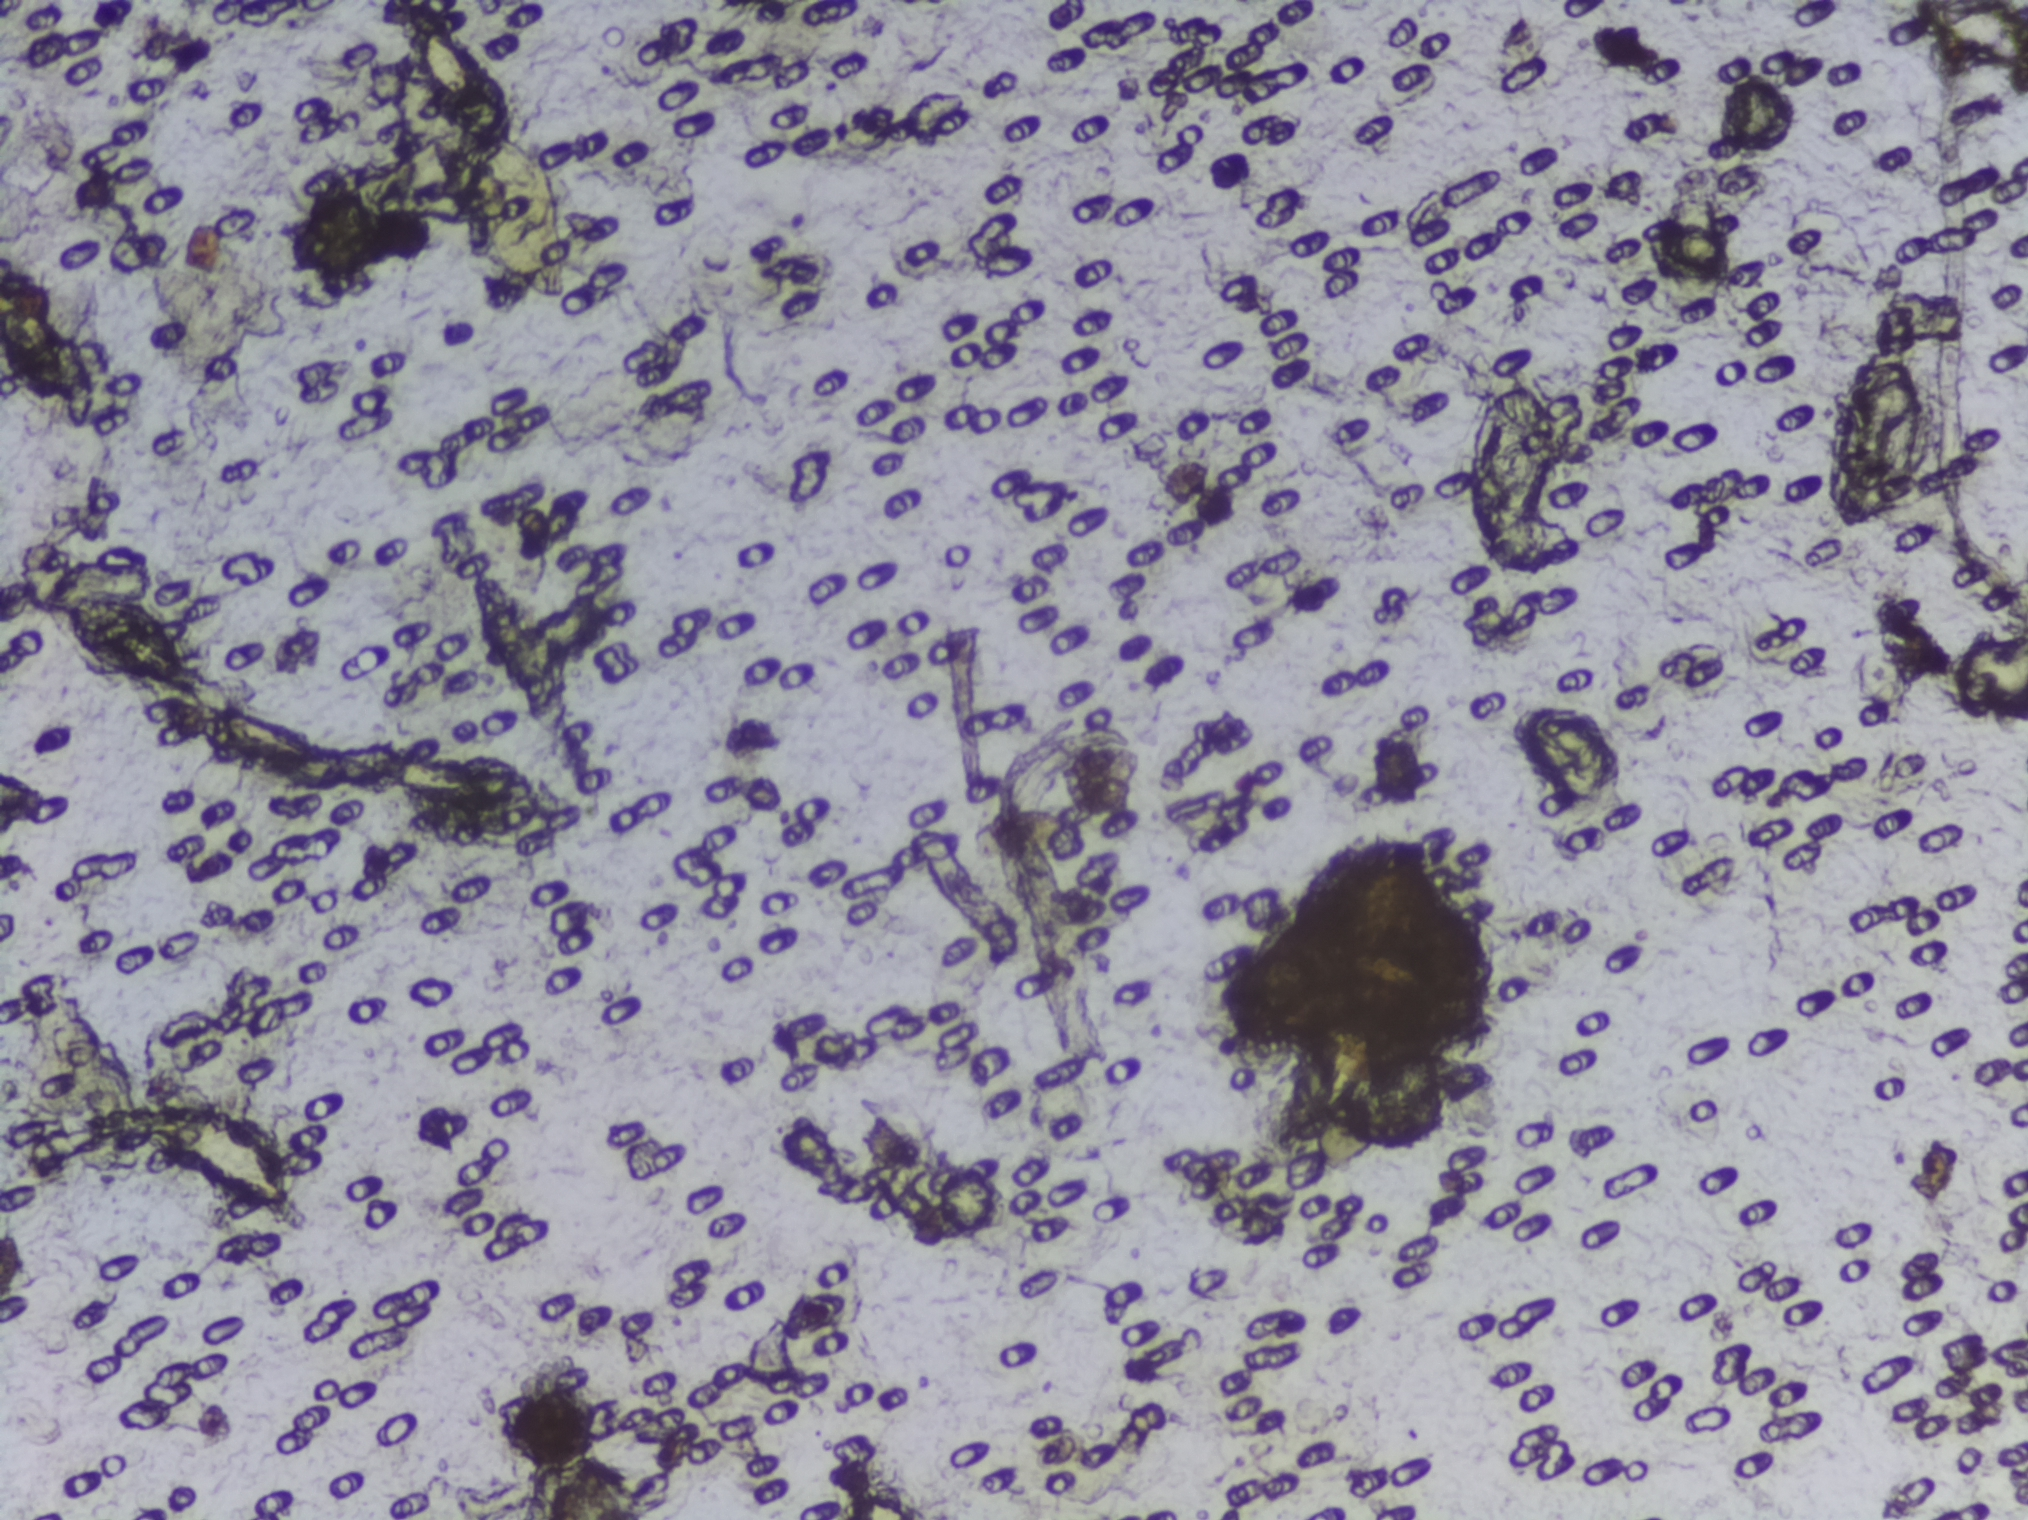
Microscope photograph (4× objective) of a membrane that a urine sample was filtered through. The field of view is about 1.5 mm × 1.1 mm.
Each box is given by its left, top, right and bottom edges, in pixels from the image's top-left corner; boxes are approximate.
The expert annotation outlines Schistosoma eggs at (left=38, top=570, right=206, bottom=703); (left=377, top=9, right=590, bottom=303); (left=1457, top=370, right=1563, bottom=564); (left=1814, top=328, right=1924, bottom=535) (left to right). Eggs that touch can end up inside the same outlined area.